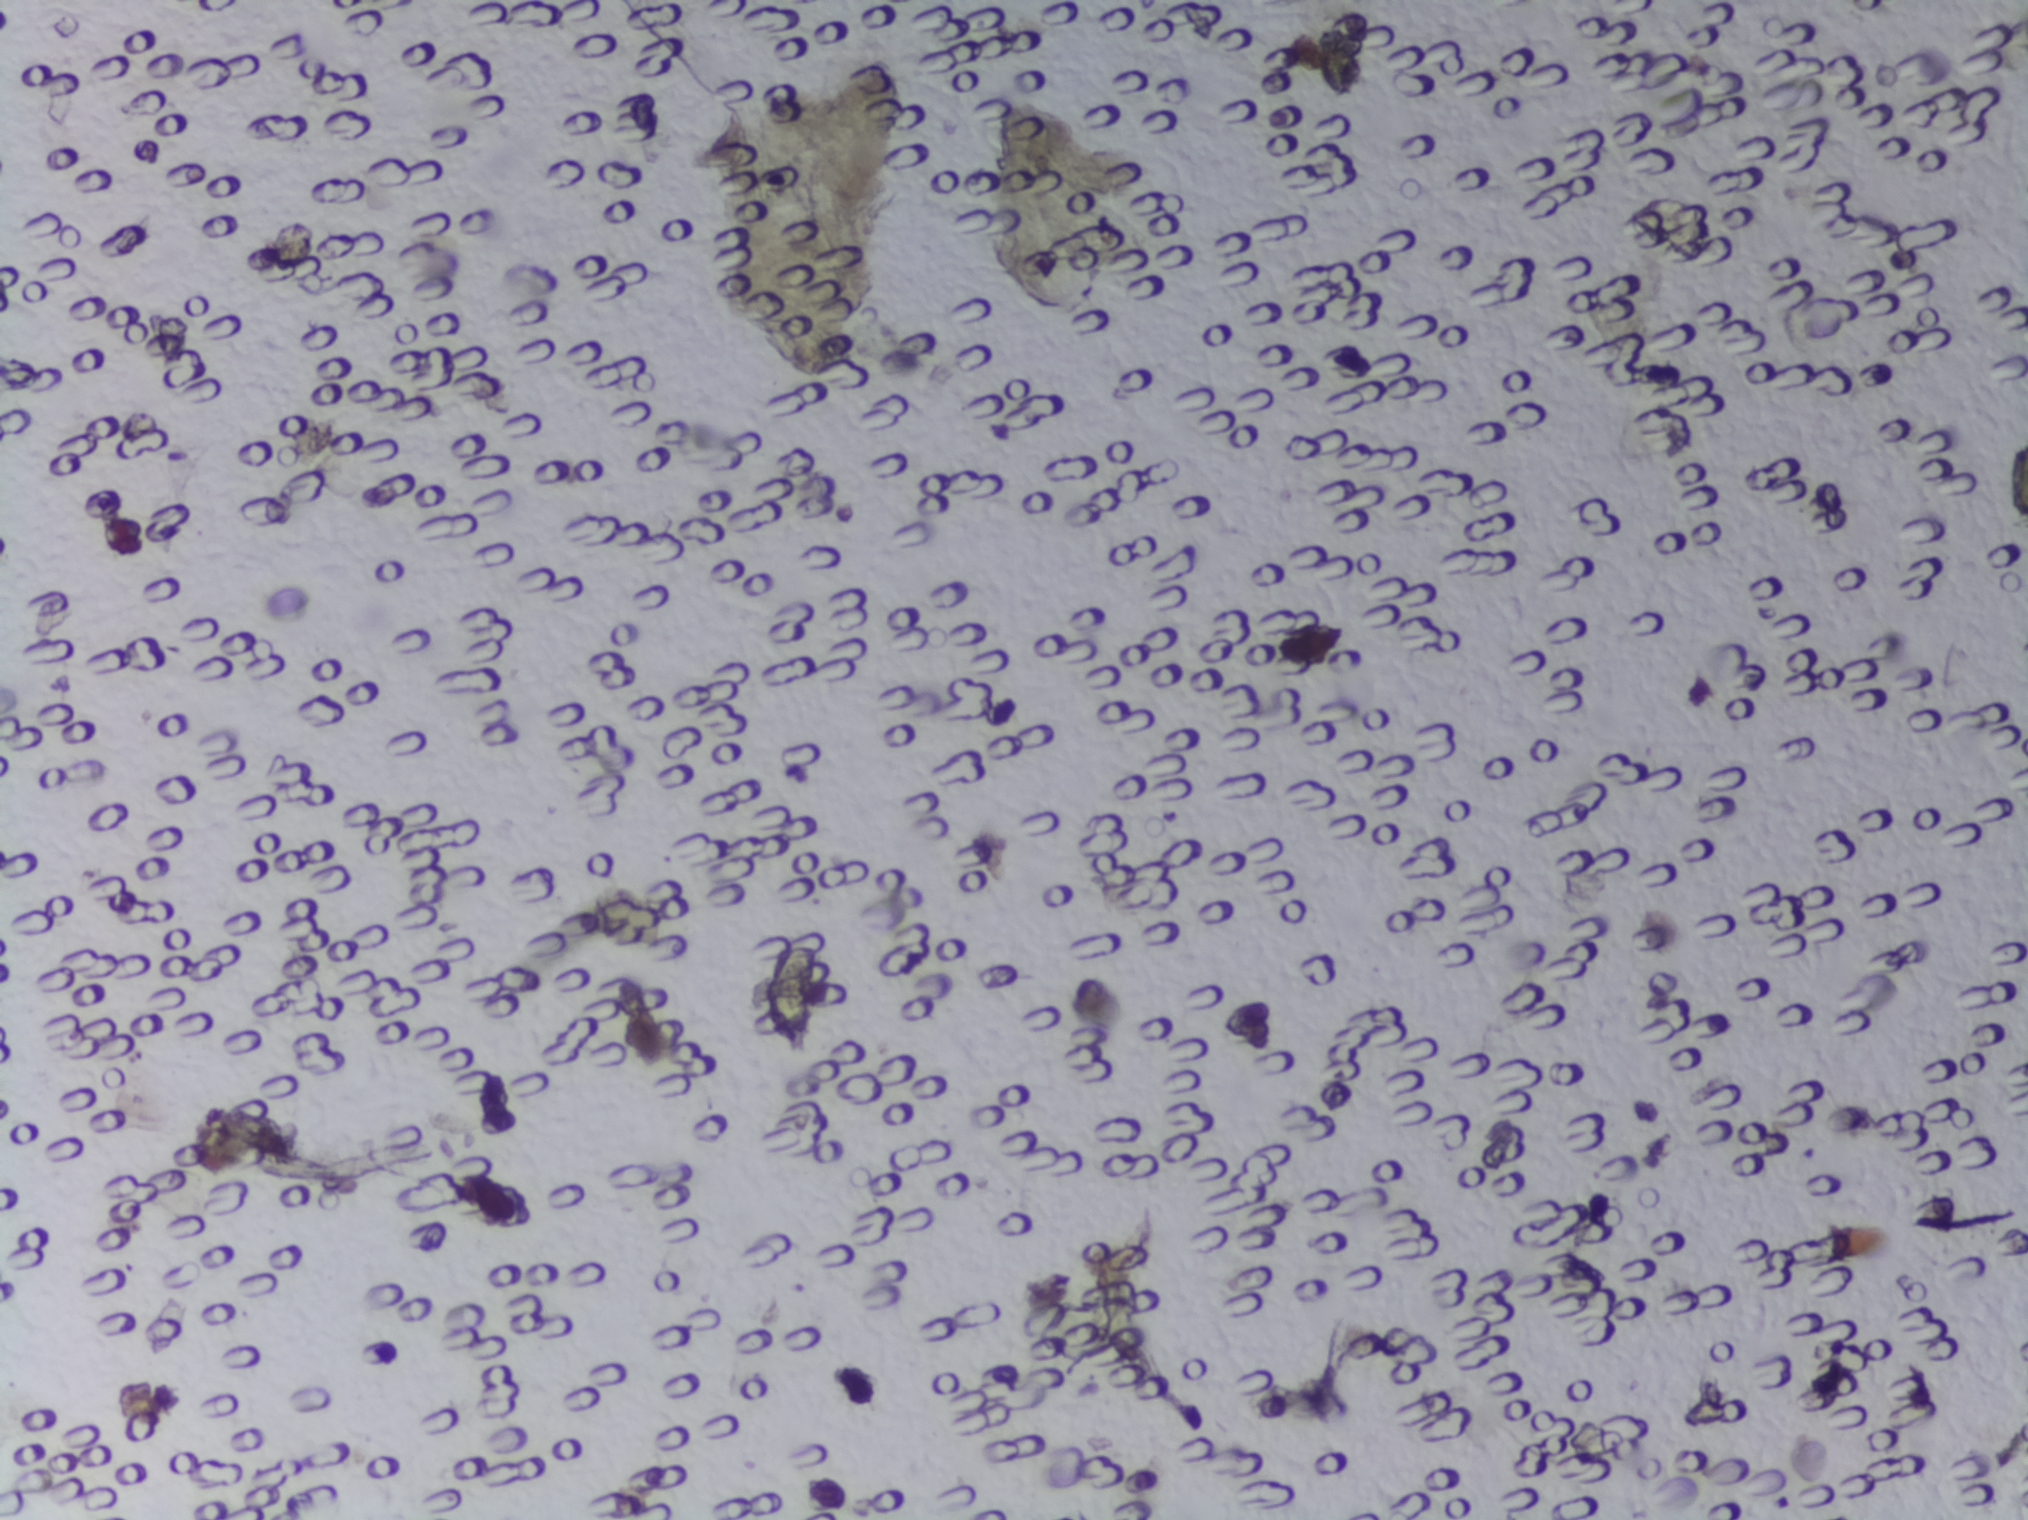
Photomicrograph of a urine filtration membrane, 4× objective.
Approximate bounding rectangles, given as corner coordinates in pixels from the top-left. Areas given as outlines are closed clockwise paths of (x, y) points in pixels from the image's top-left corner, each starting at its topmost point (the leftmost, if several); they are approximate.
No Schistosoma egg is outlined in this image's expert annotation.